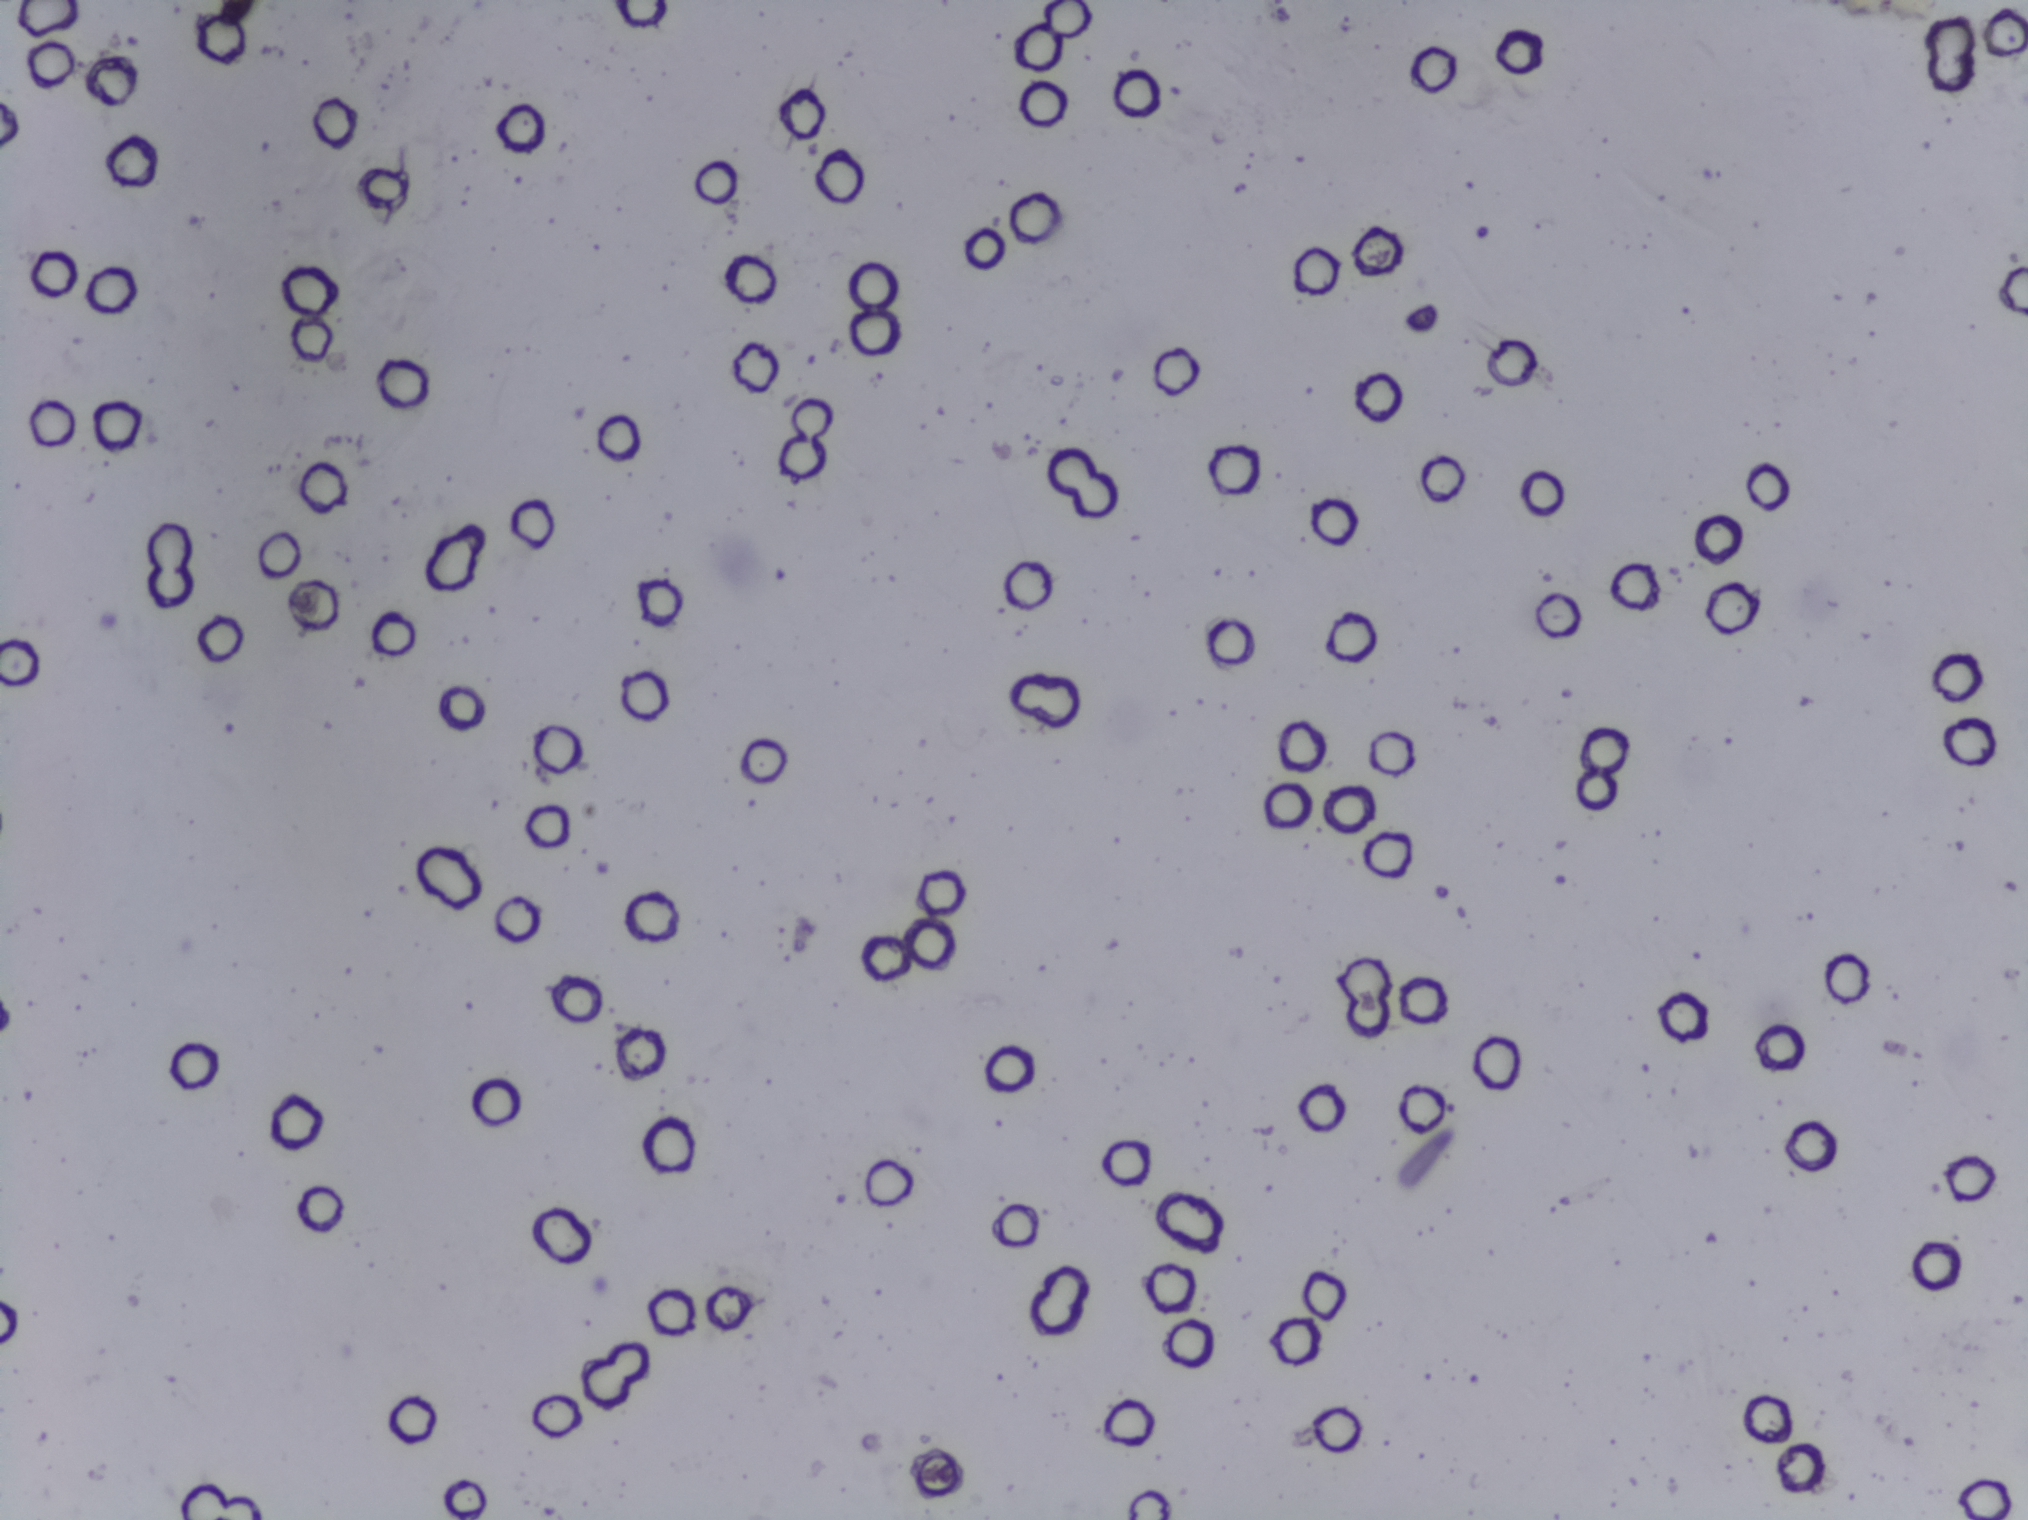
Photograph from an automated digital microscope: urine filter membrane, 4× objective. The image covers about 1.5 × 1.1 mm of the membrane.
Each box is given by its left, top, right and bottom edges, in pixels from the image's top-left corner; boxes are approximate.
The expert annotation marks no Schistosoma egg in this field of view.